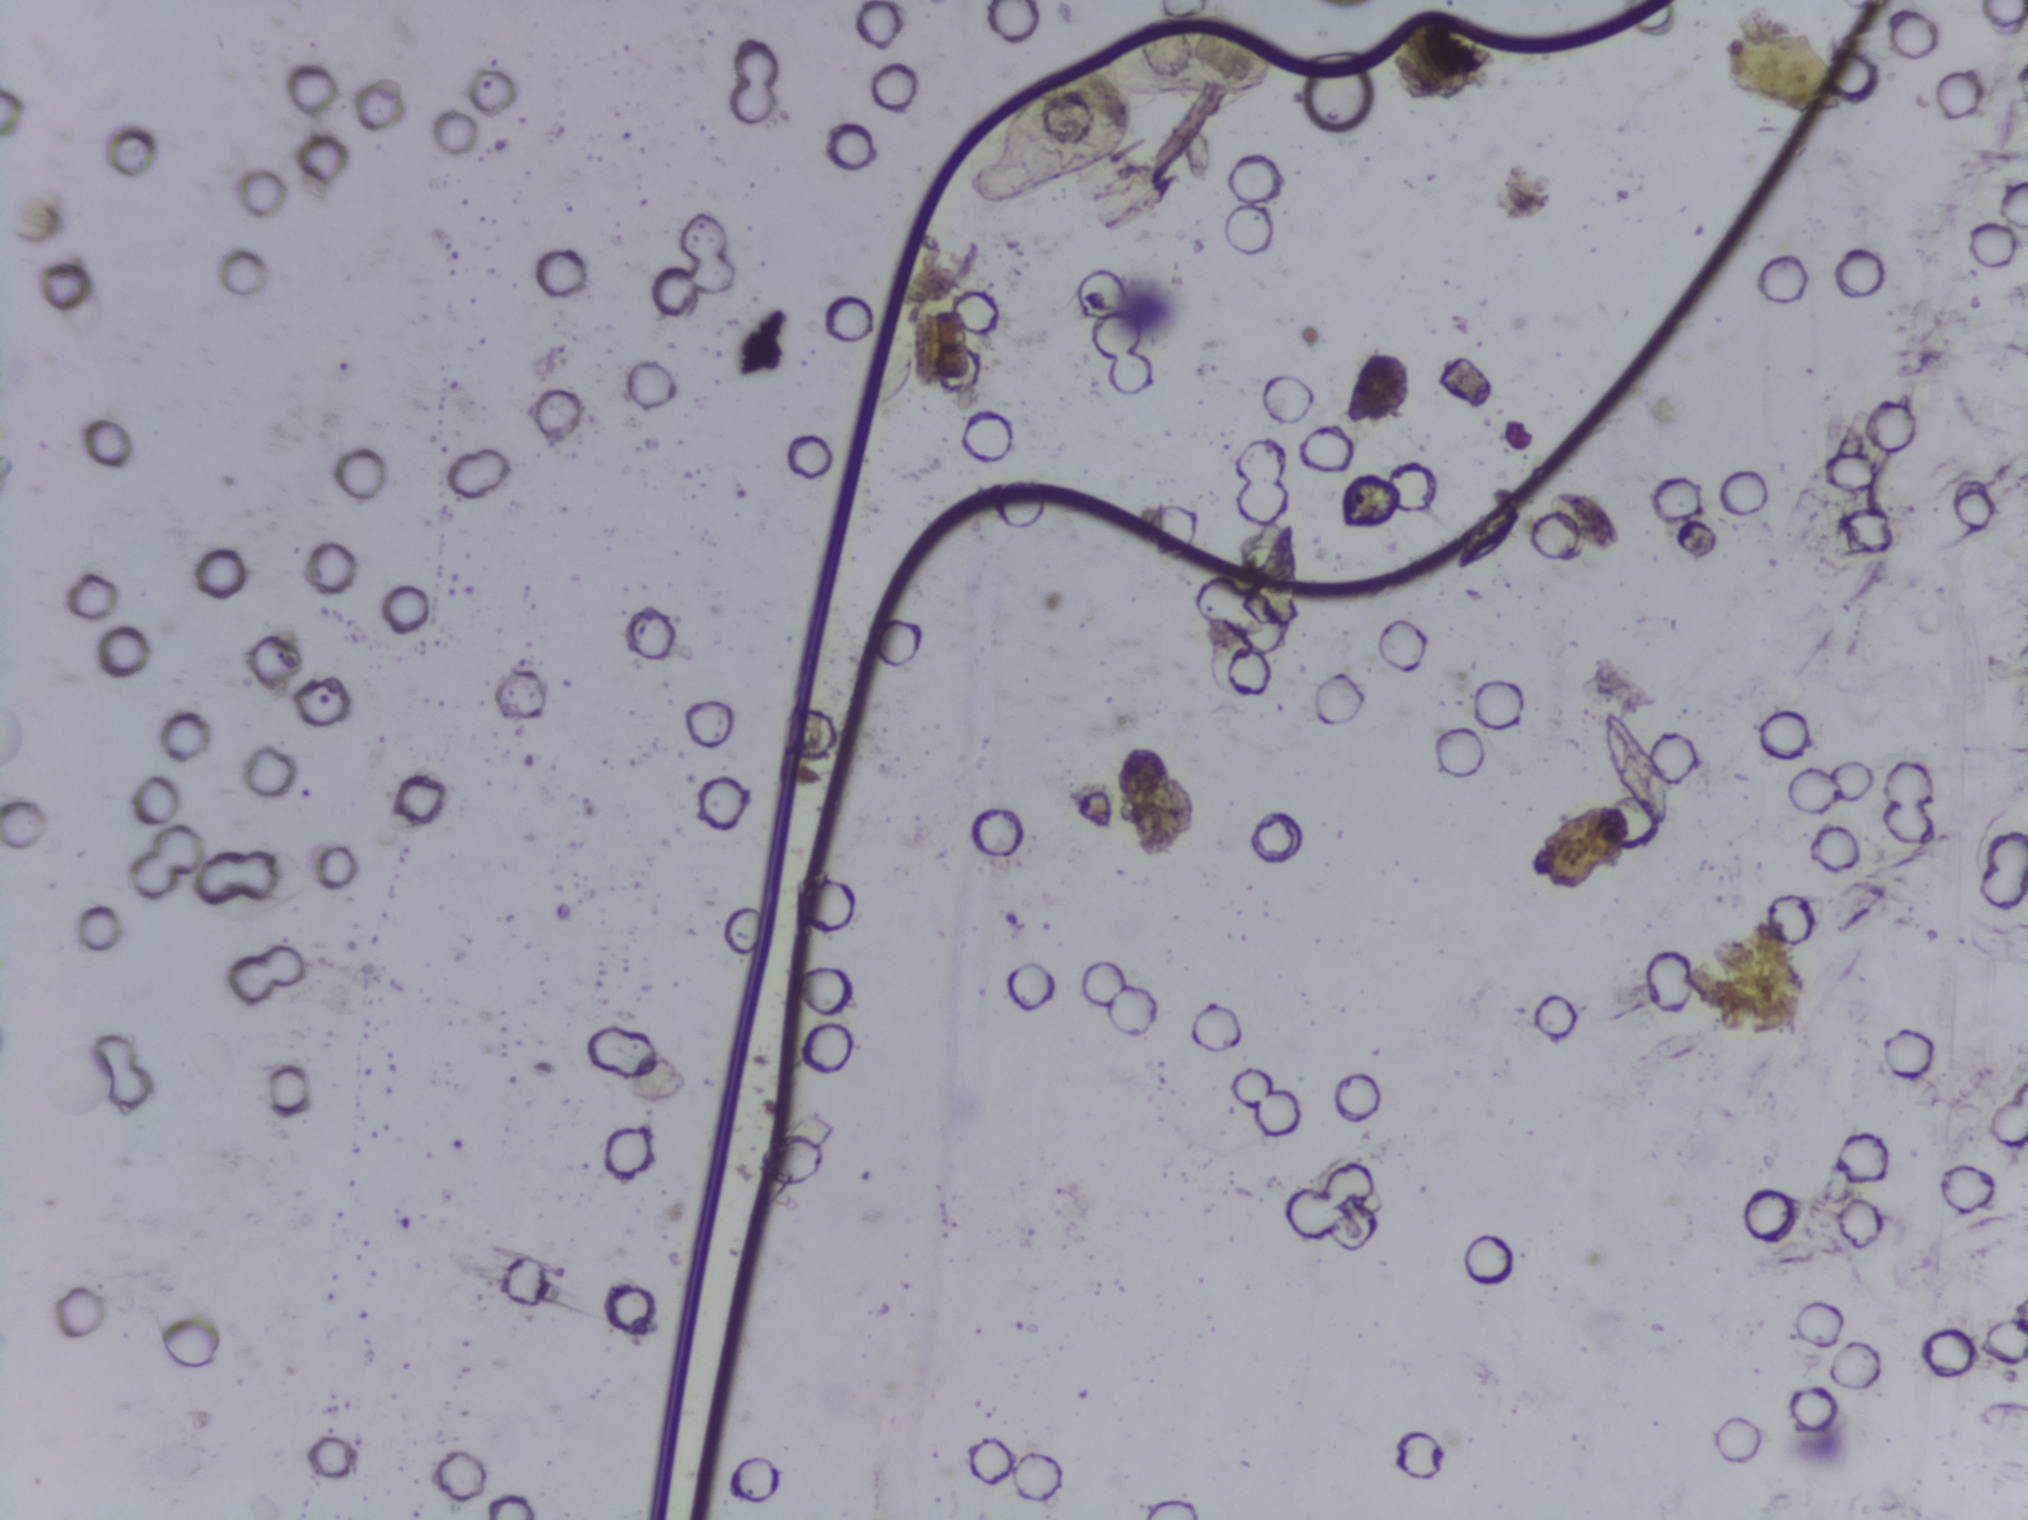
Photograph from an automated digital microscope: urine filter membrane, 4× objective. The image covers about 1.5 × 1.1 mm of the membrane.
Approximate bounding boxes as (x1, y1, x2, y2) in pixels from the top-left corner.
The expert annotation outlines no Schistosoma egg in this image.